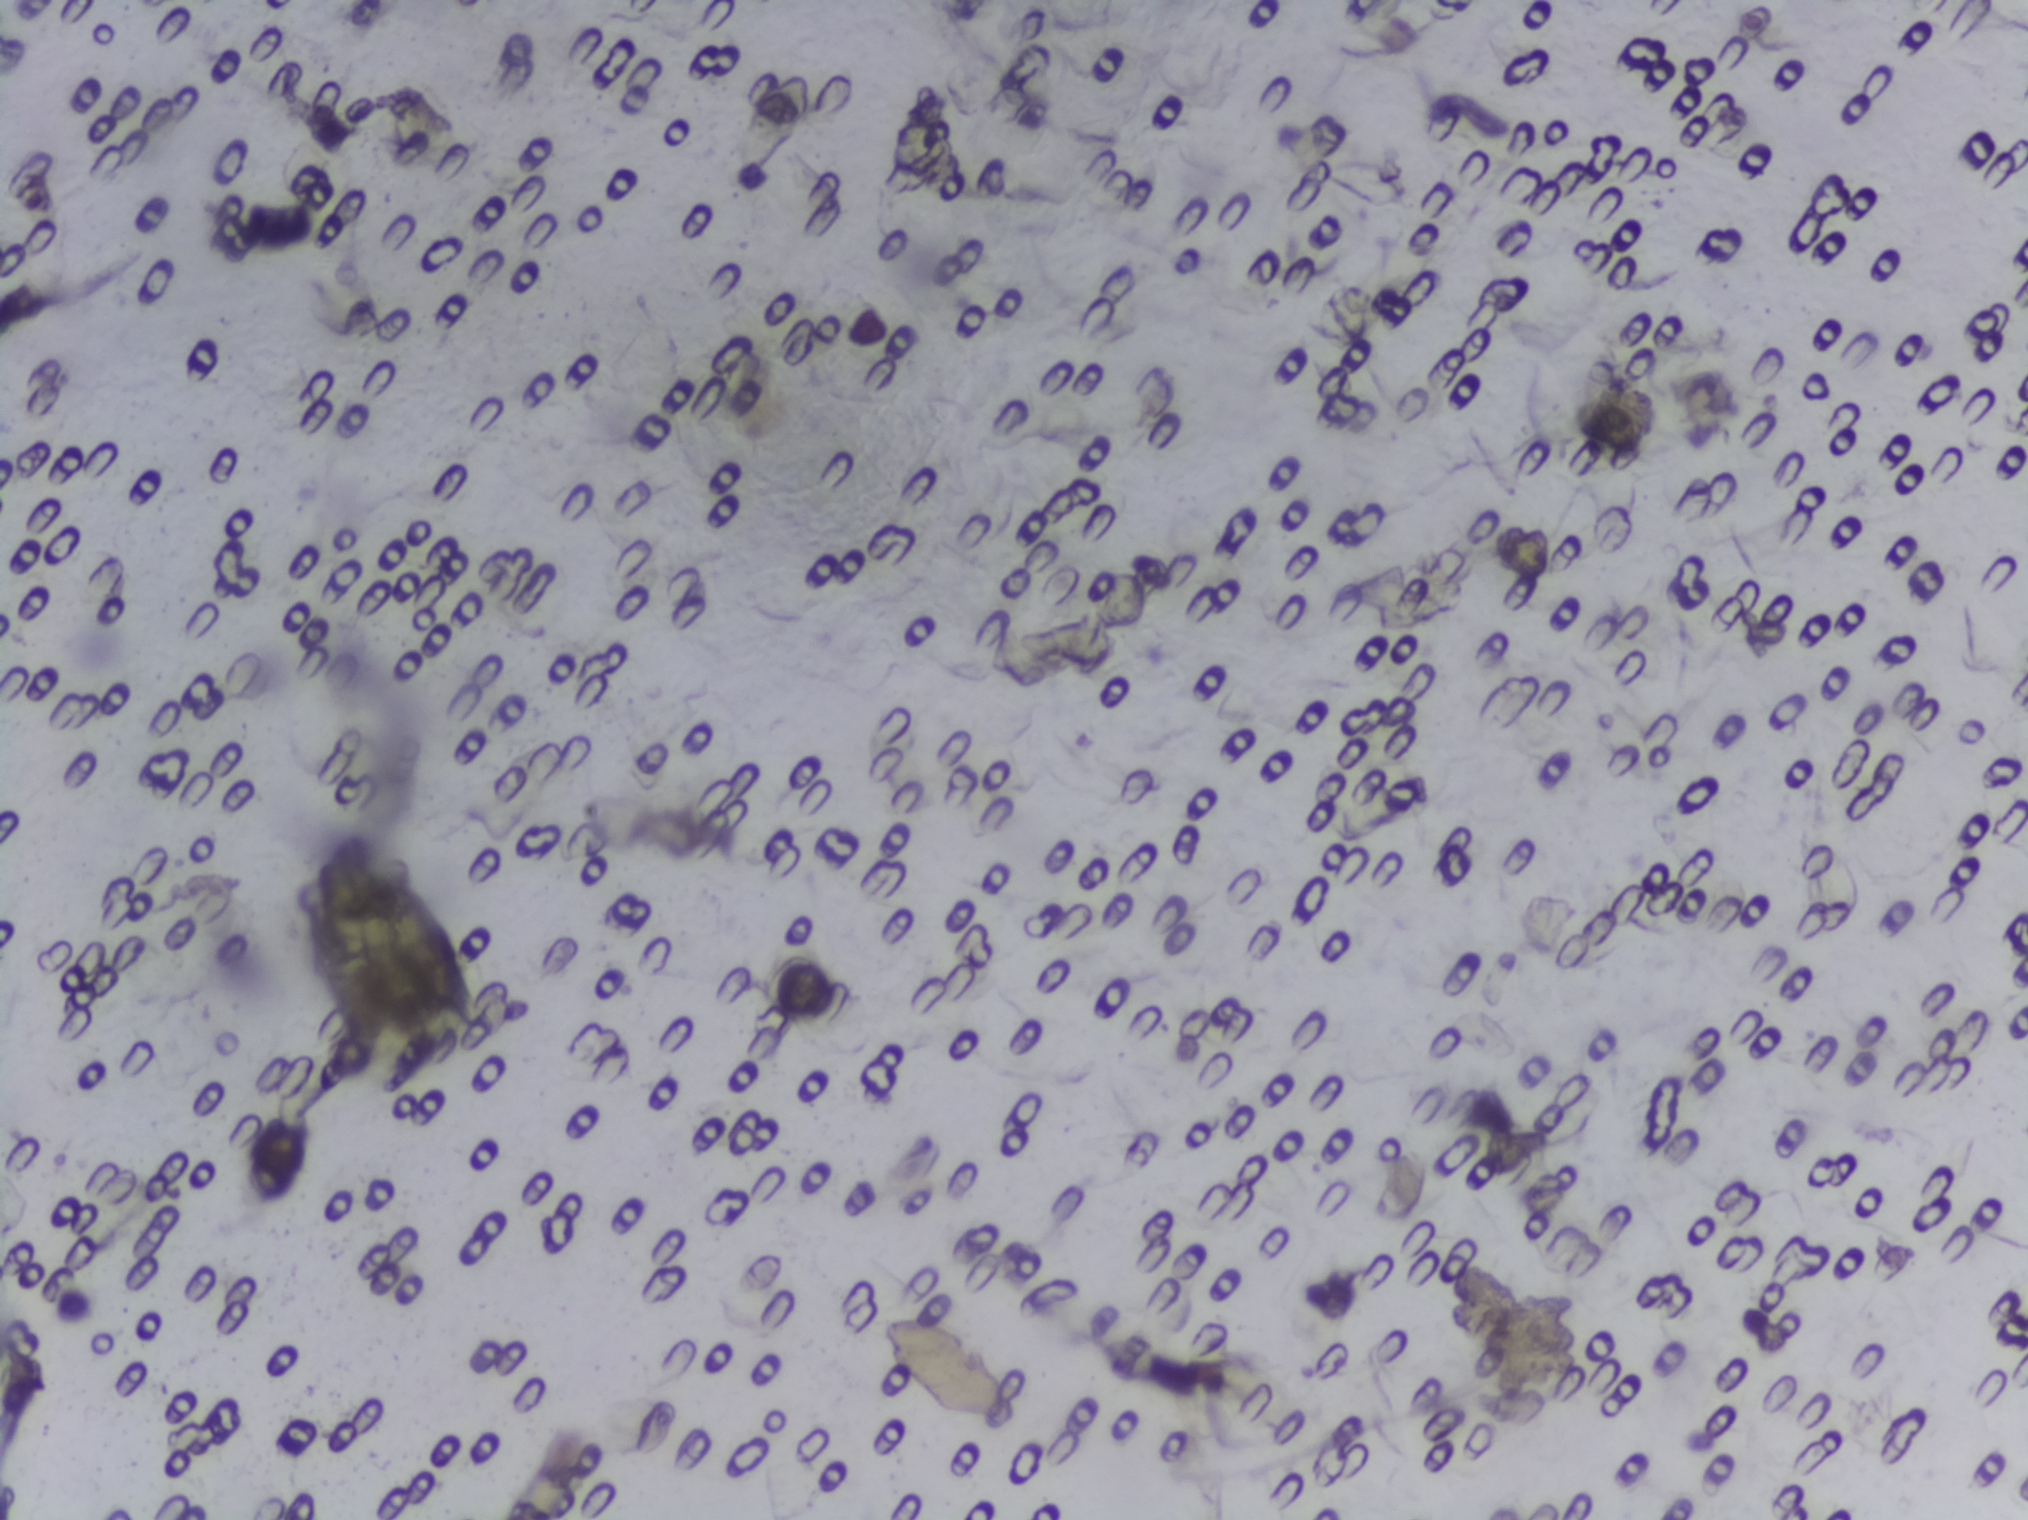
Urine filter membrane photographed through a 4× microscope objective.
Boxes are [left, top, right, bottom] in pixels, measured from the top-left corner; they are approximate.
One area of this image is outlined as Schistosoma eggs: [316, 859, 478, 1031]. The marked pixels themselves, not the box around them, cover about 0.5% of the image. Eggs that touch can end up inside the same outlined area.